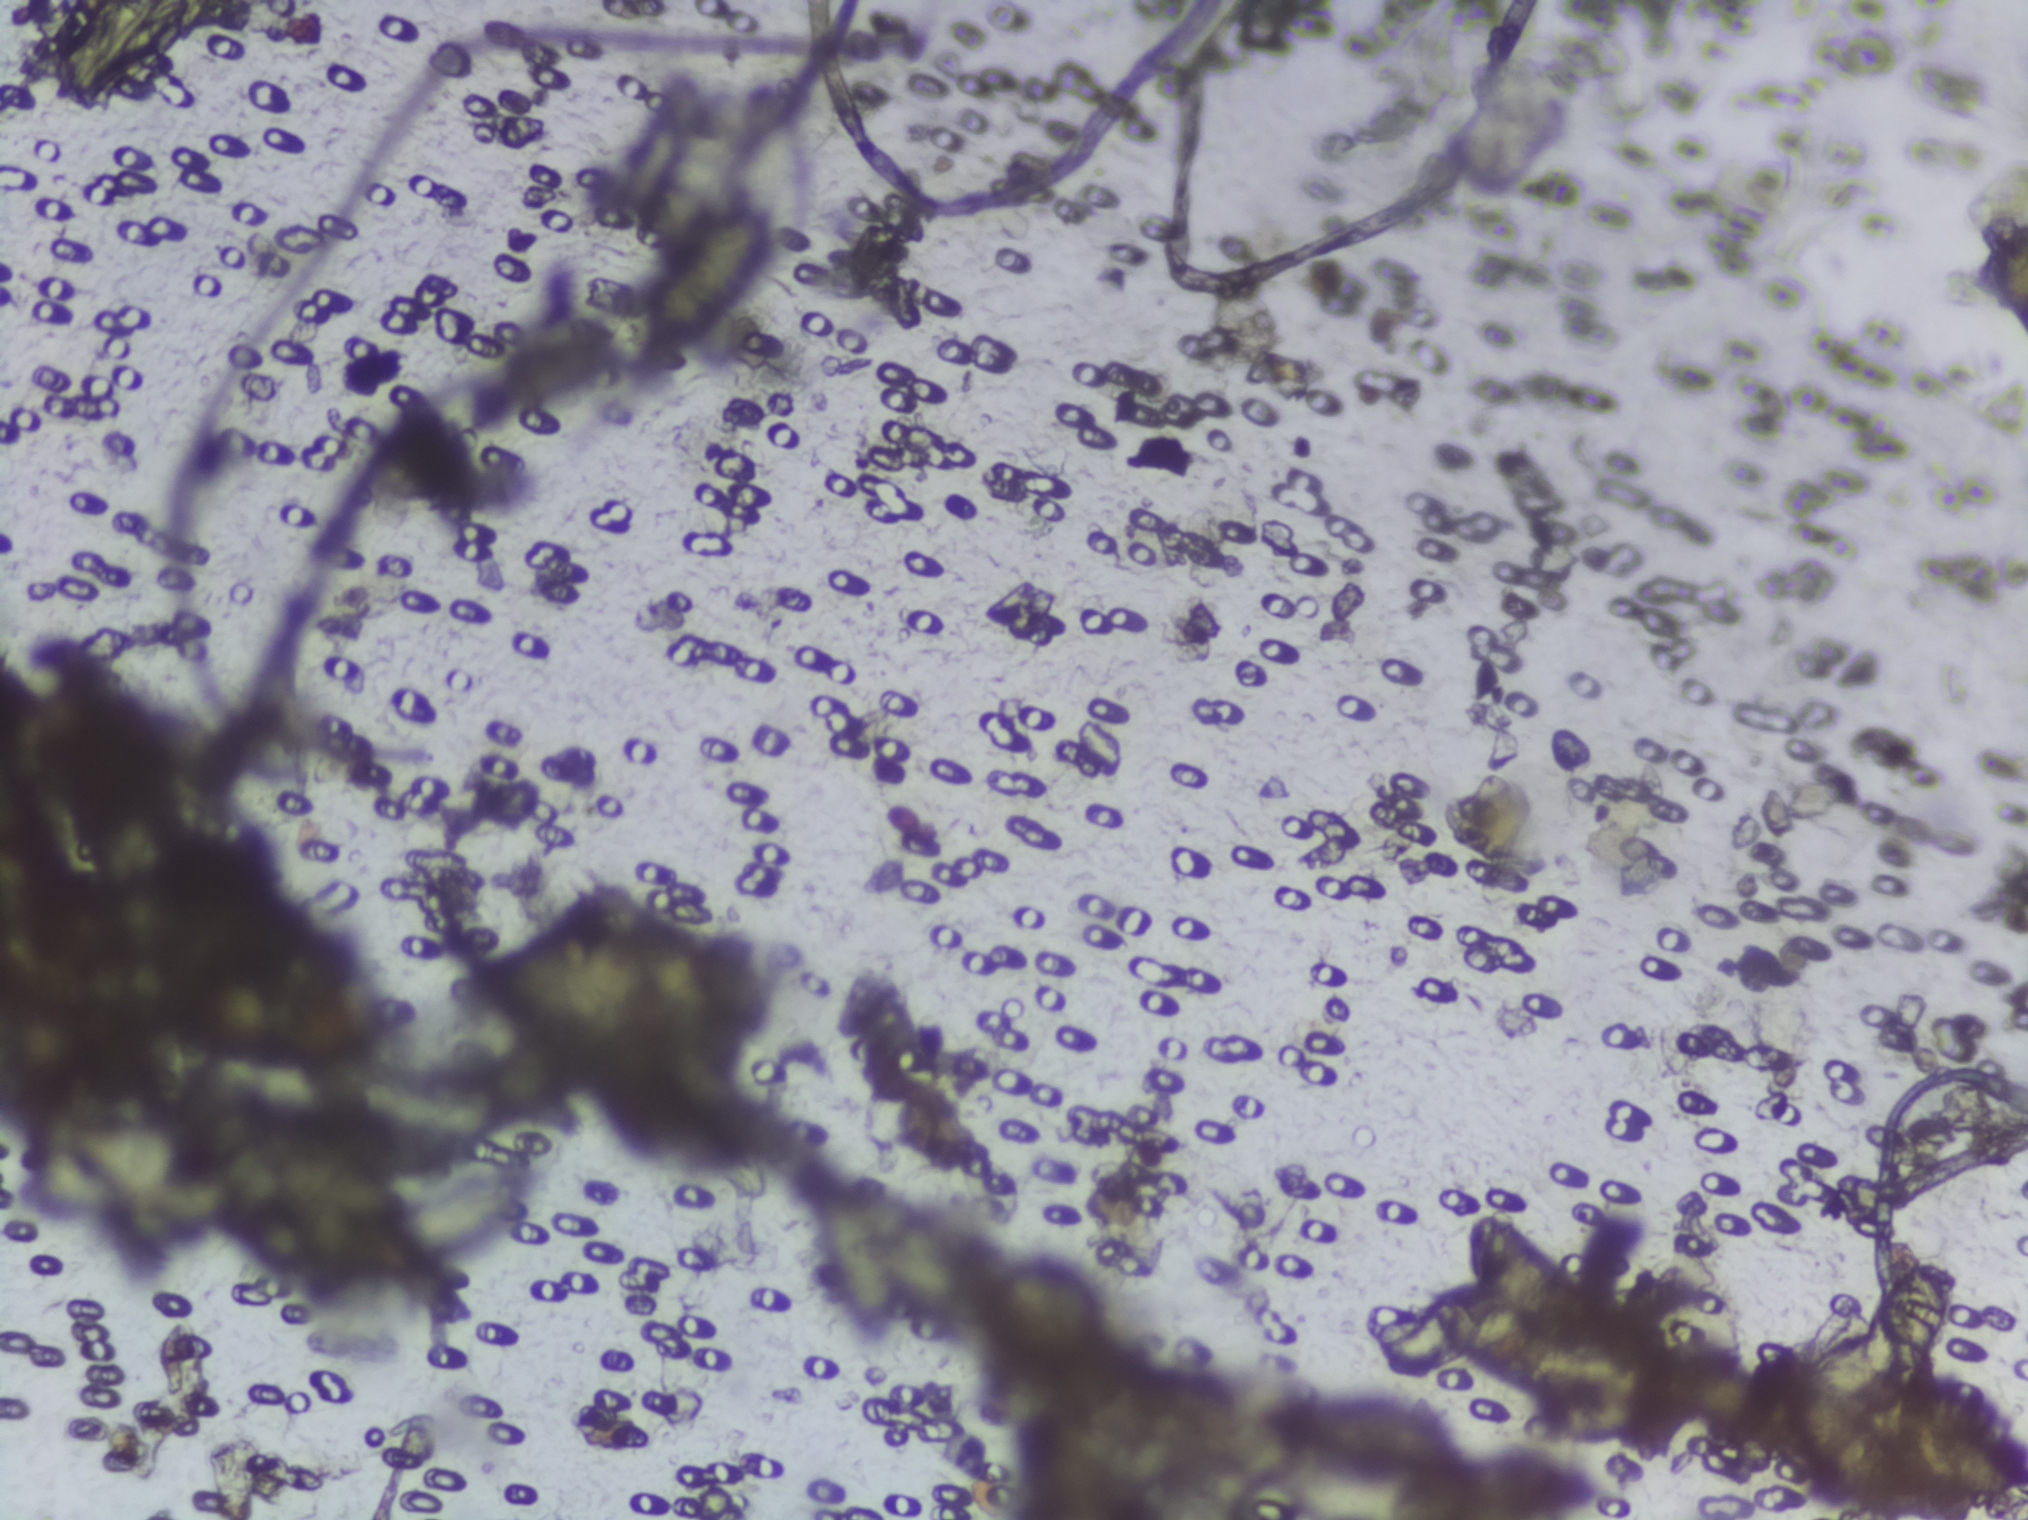
Photomicrograph of a urine filtration membrane, 4× objective. Field of view: about 1.5 mm wide and 1.1 mm high.
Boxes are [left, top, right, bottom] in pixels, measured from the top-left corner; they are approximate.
Findings: four areas outlined as Schistosoma eggs. Locations, left to right: [430, 910, 792, 1067]; [636, 206, 778, 360]; [1421, 1210, 1632, 1392]; [1853, 1257, 2017, 1495]. Eggs that touch can end up inside the same outlined area.